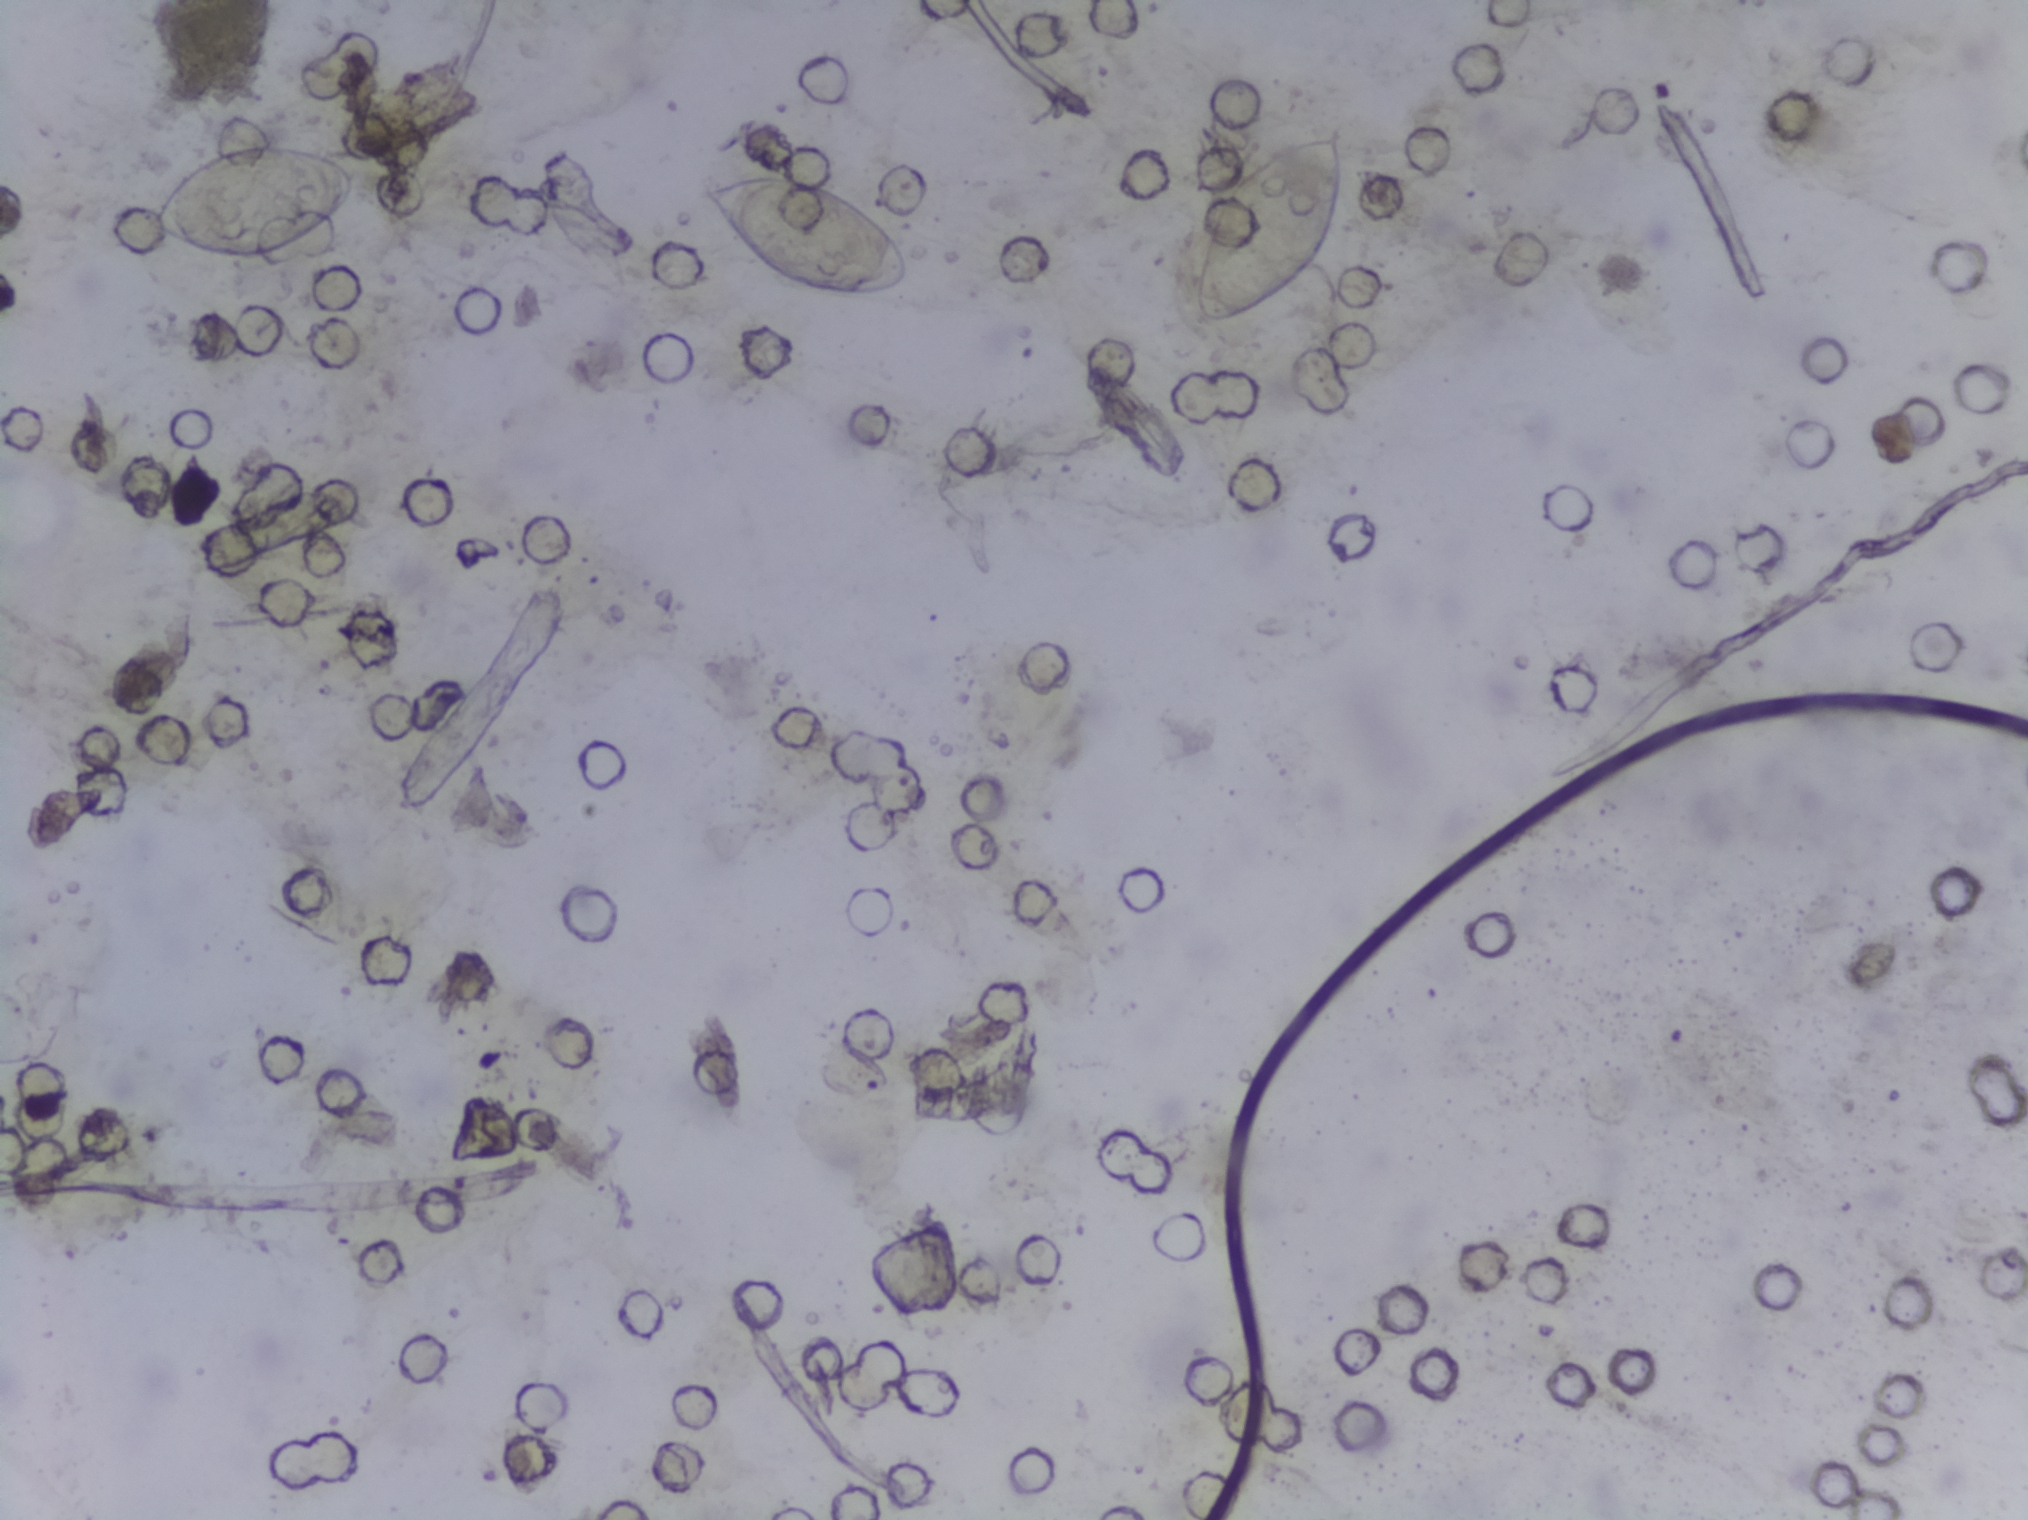
Urine filter membrane photographed through a 4× microscope objective.
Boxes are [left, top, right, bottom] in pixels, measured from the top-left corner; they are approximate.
Schistosoma eggs are outlined in three areas of this image, listed from left to right: [132, 141, 366, 274]; [703, 172, 913, 298]; [1188, 117, 1350, 332]. A single outlined area may contain several eggs. Any one outlined egg may, rarely, be S. mansoni rather than S. haematobium.